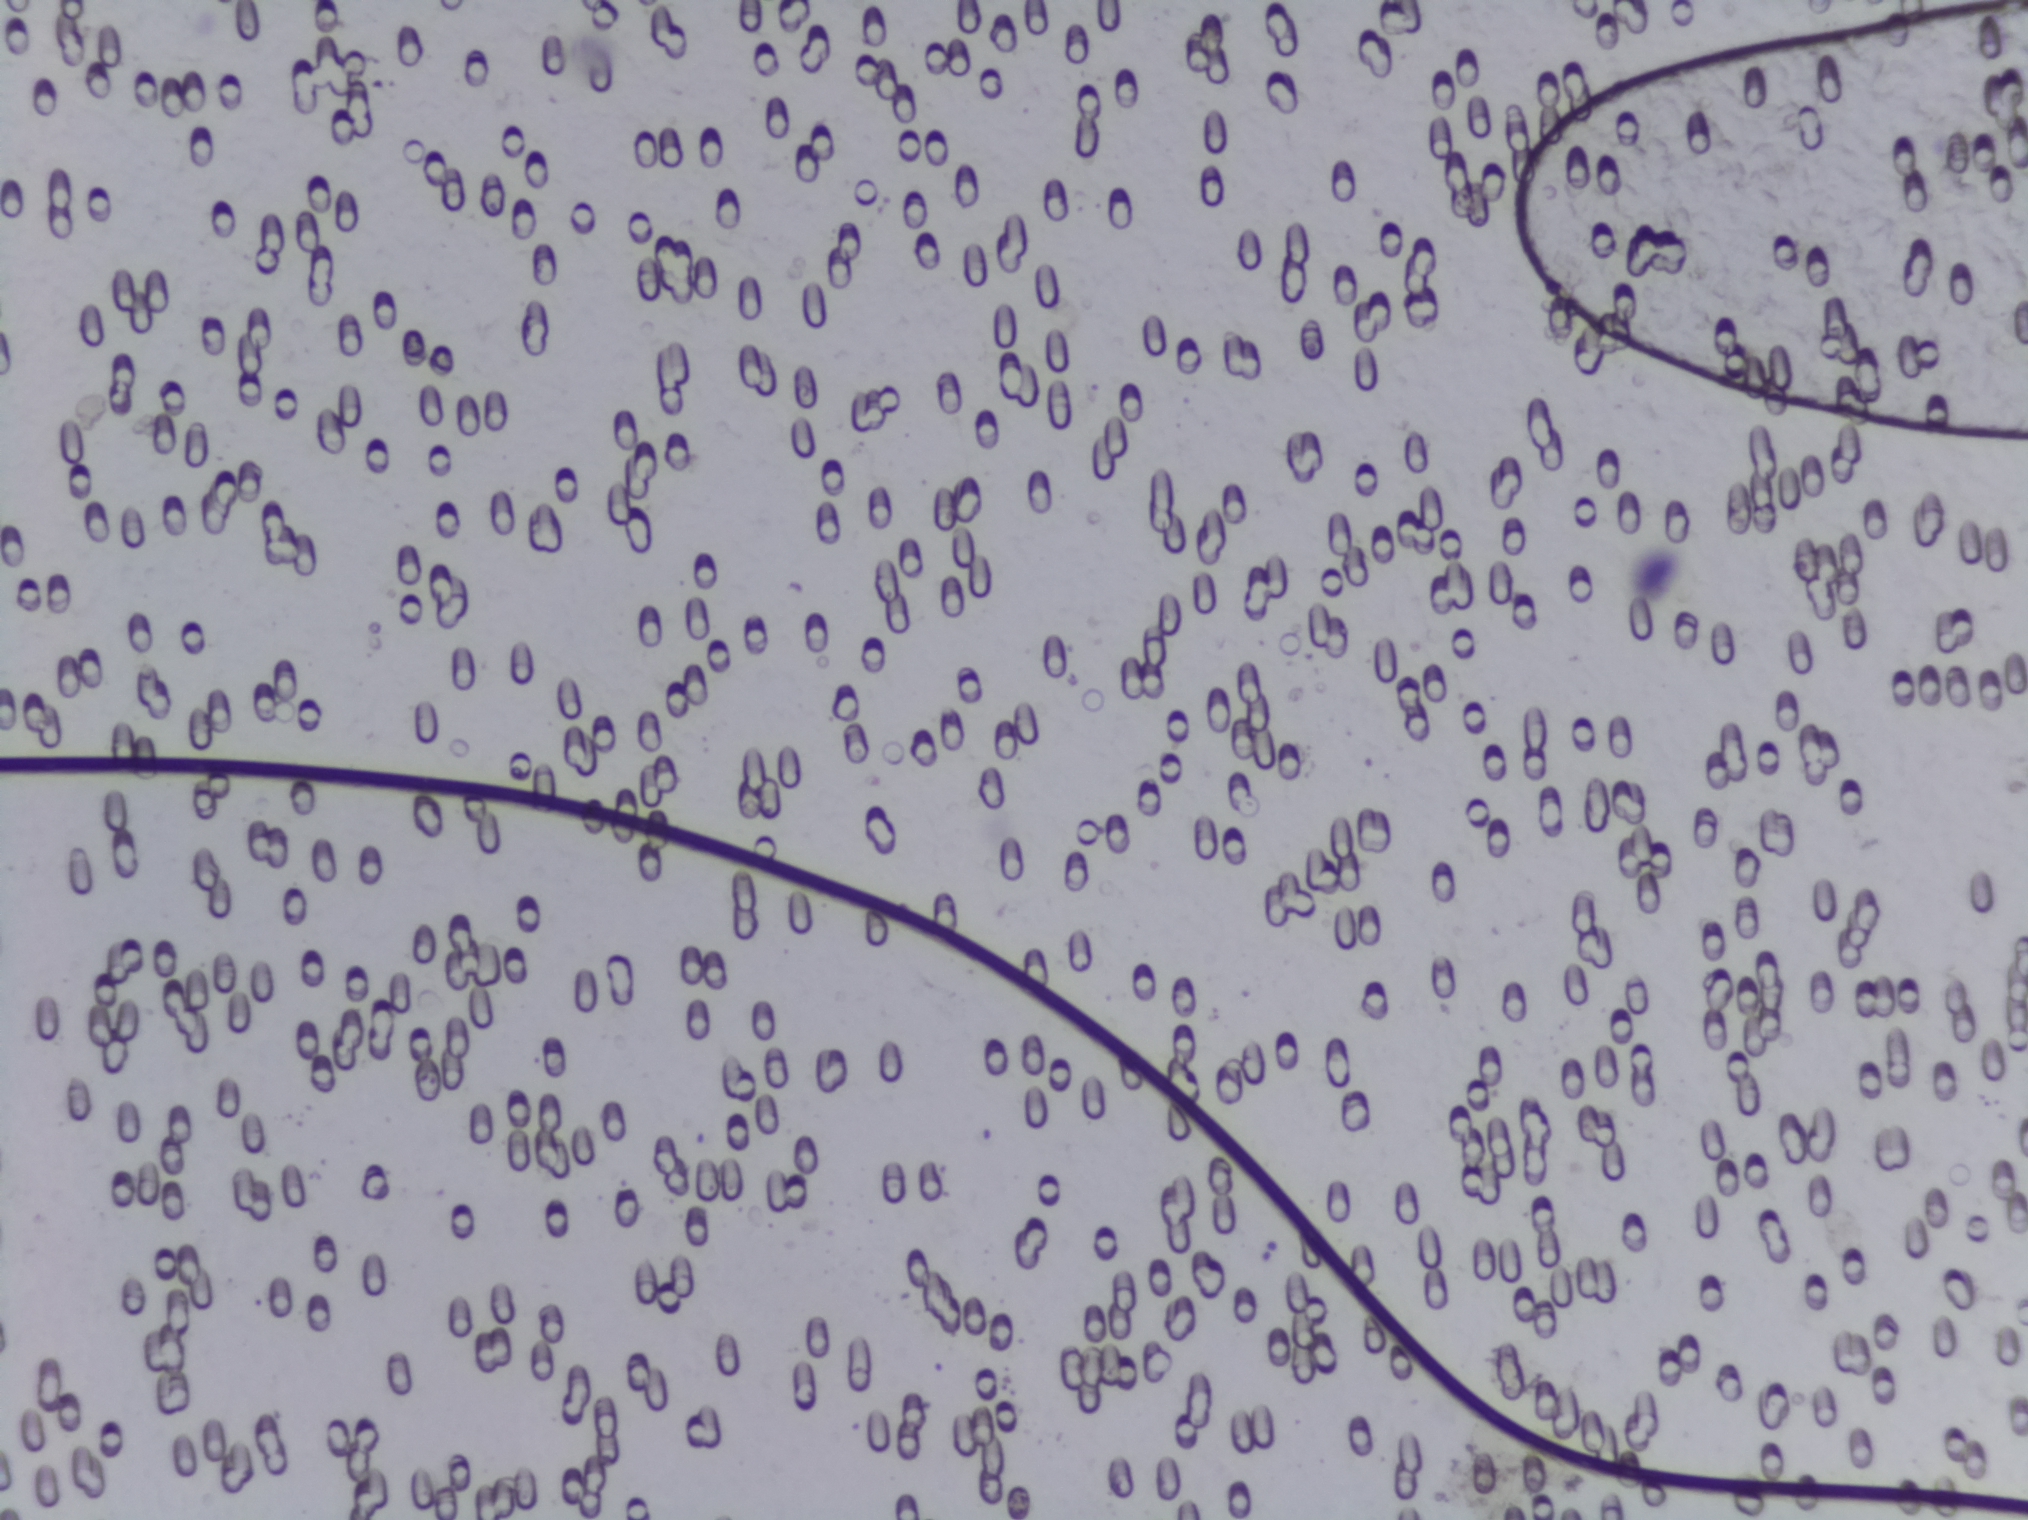
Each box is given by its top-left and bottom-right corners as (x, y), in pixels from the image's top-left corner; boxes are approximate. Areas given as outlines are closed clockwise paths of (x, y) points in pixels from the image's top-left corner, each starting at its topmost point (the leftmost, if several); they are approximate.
No Schistosoma egg is outlined in this image's expert annotation.
Photomicrograph of a urine filtration membrane, 4× objective. Field of view: about 1.5 mm wide and 1.1 mm high.